Photomicrograph of a urine filtration membrane, 4× objective.
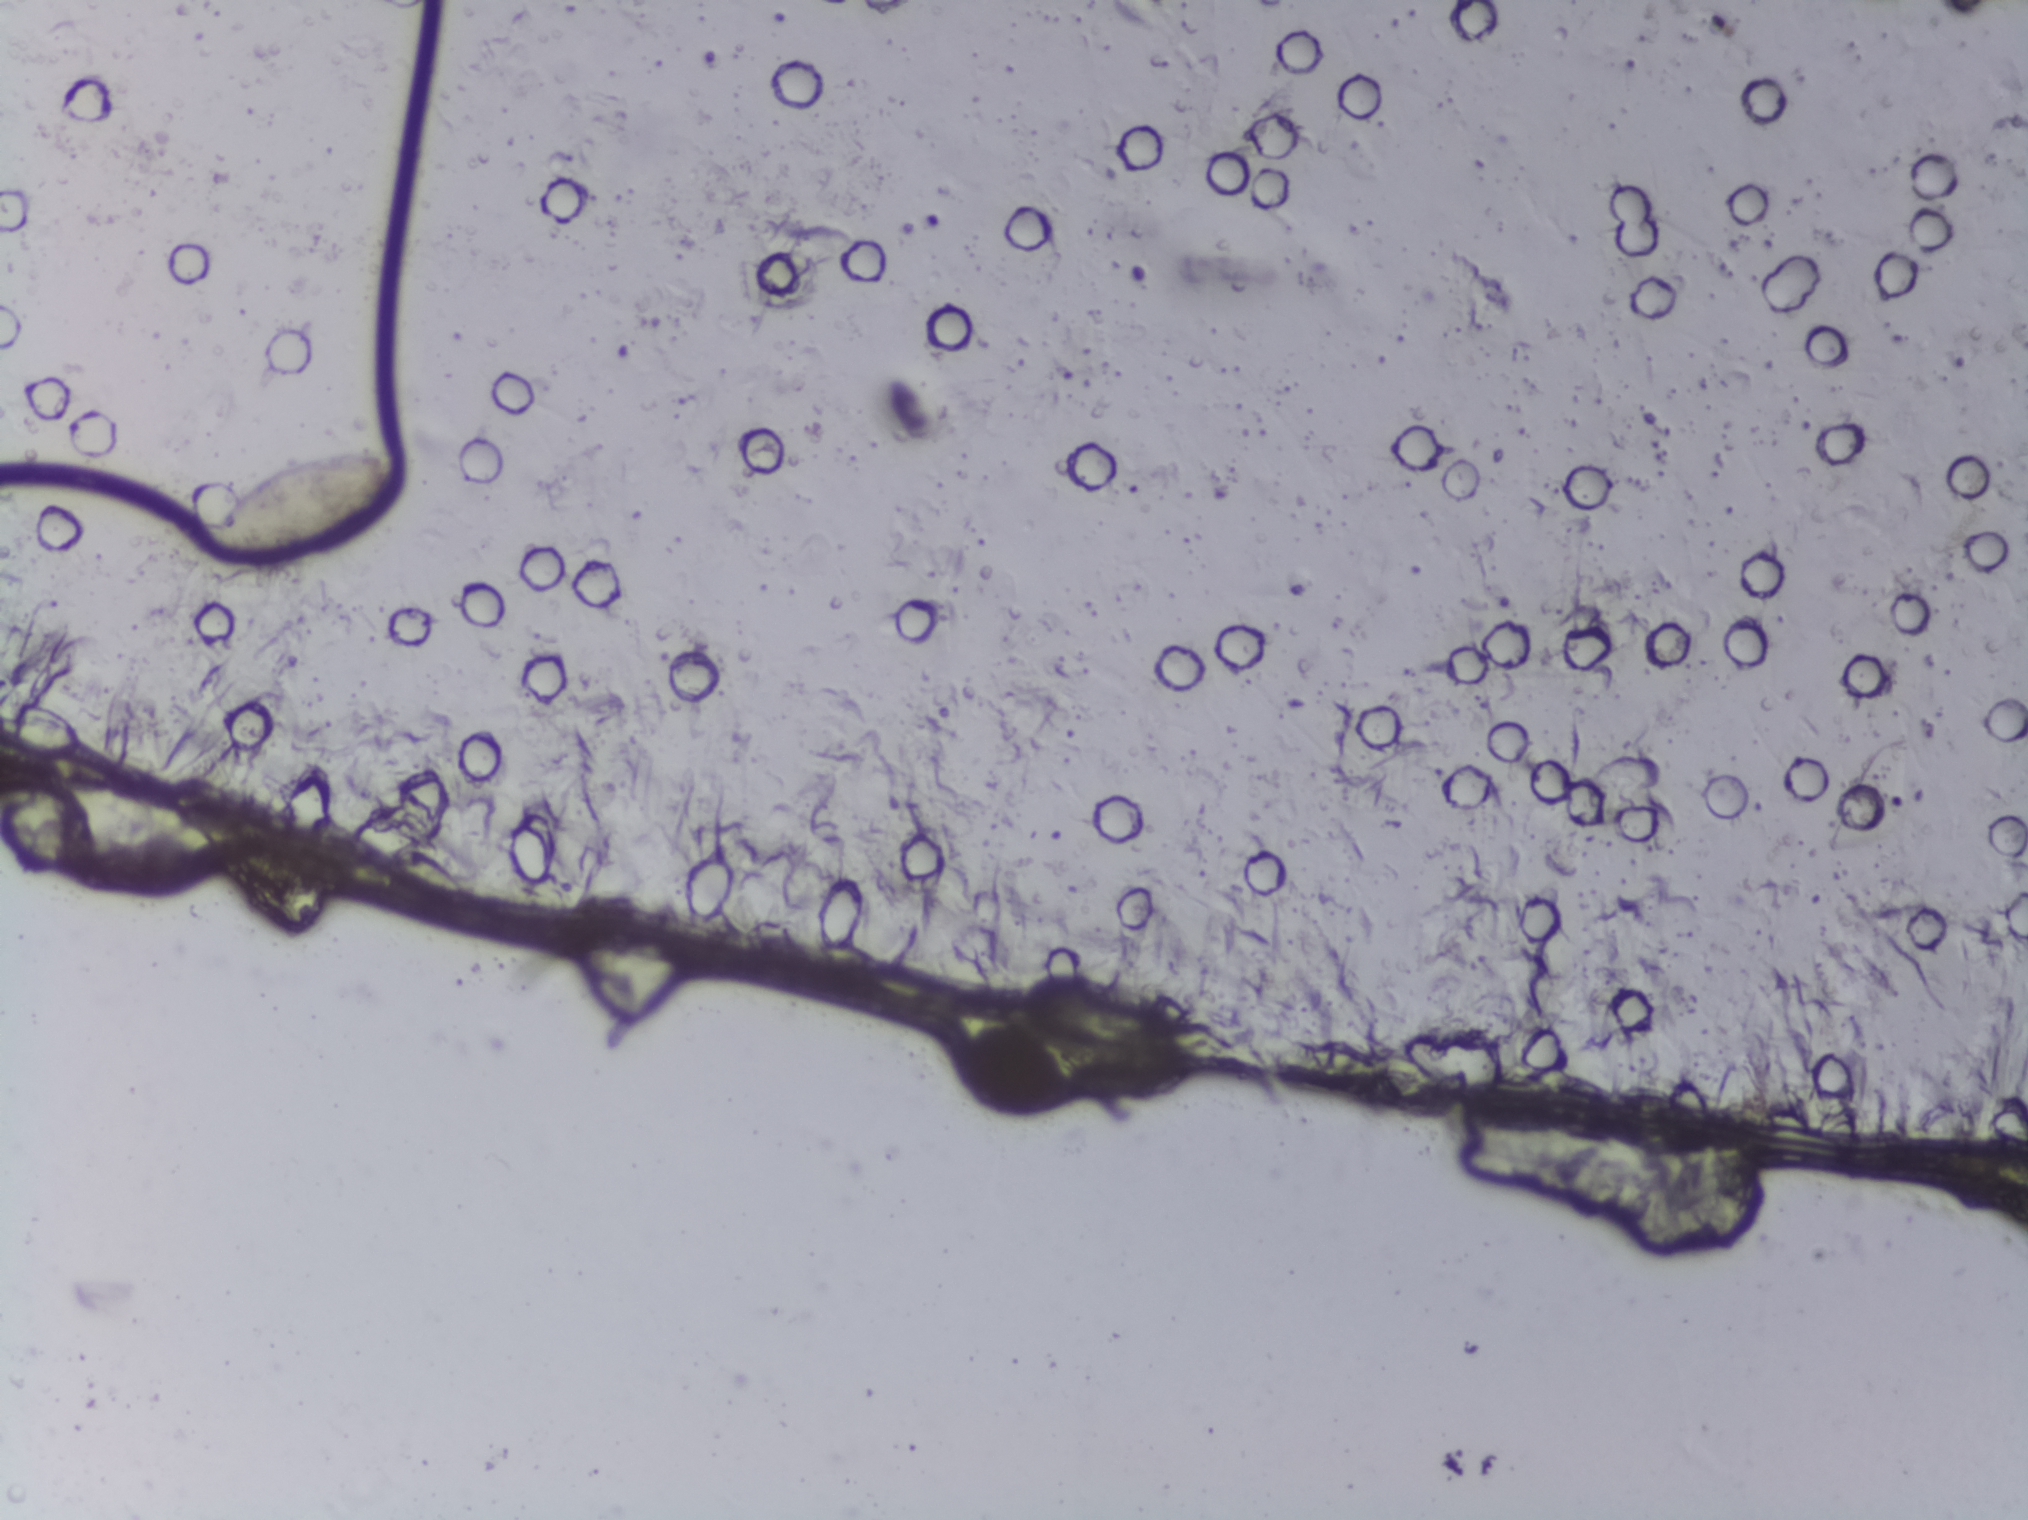
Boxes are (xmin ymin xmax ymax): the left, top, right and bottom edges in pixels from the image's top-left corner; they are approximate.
Schistosoma eggs are outlined in the expert annotation at (xmin=209 ymin=446 xmax=411 ymax=562). Marked pixels, not the box around them: about 0.5% of the image. A single outlined area may contain several eggs. A marked egg may occasionally be S. mansoni rather than S. haematobium.